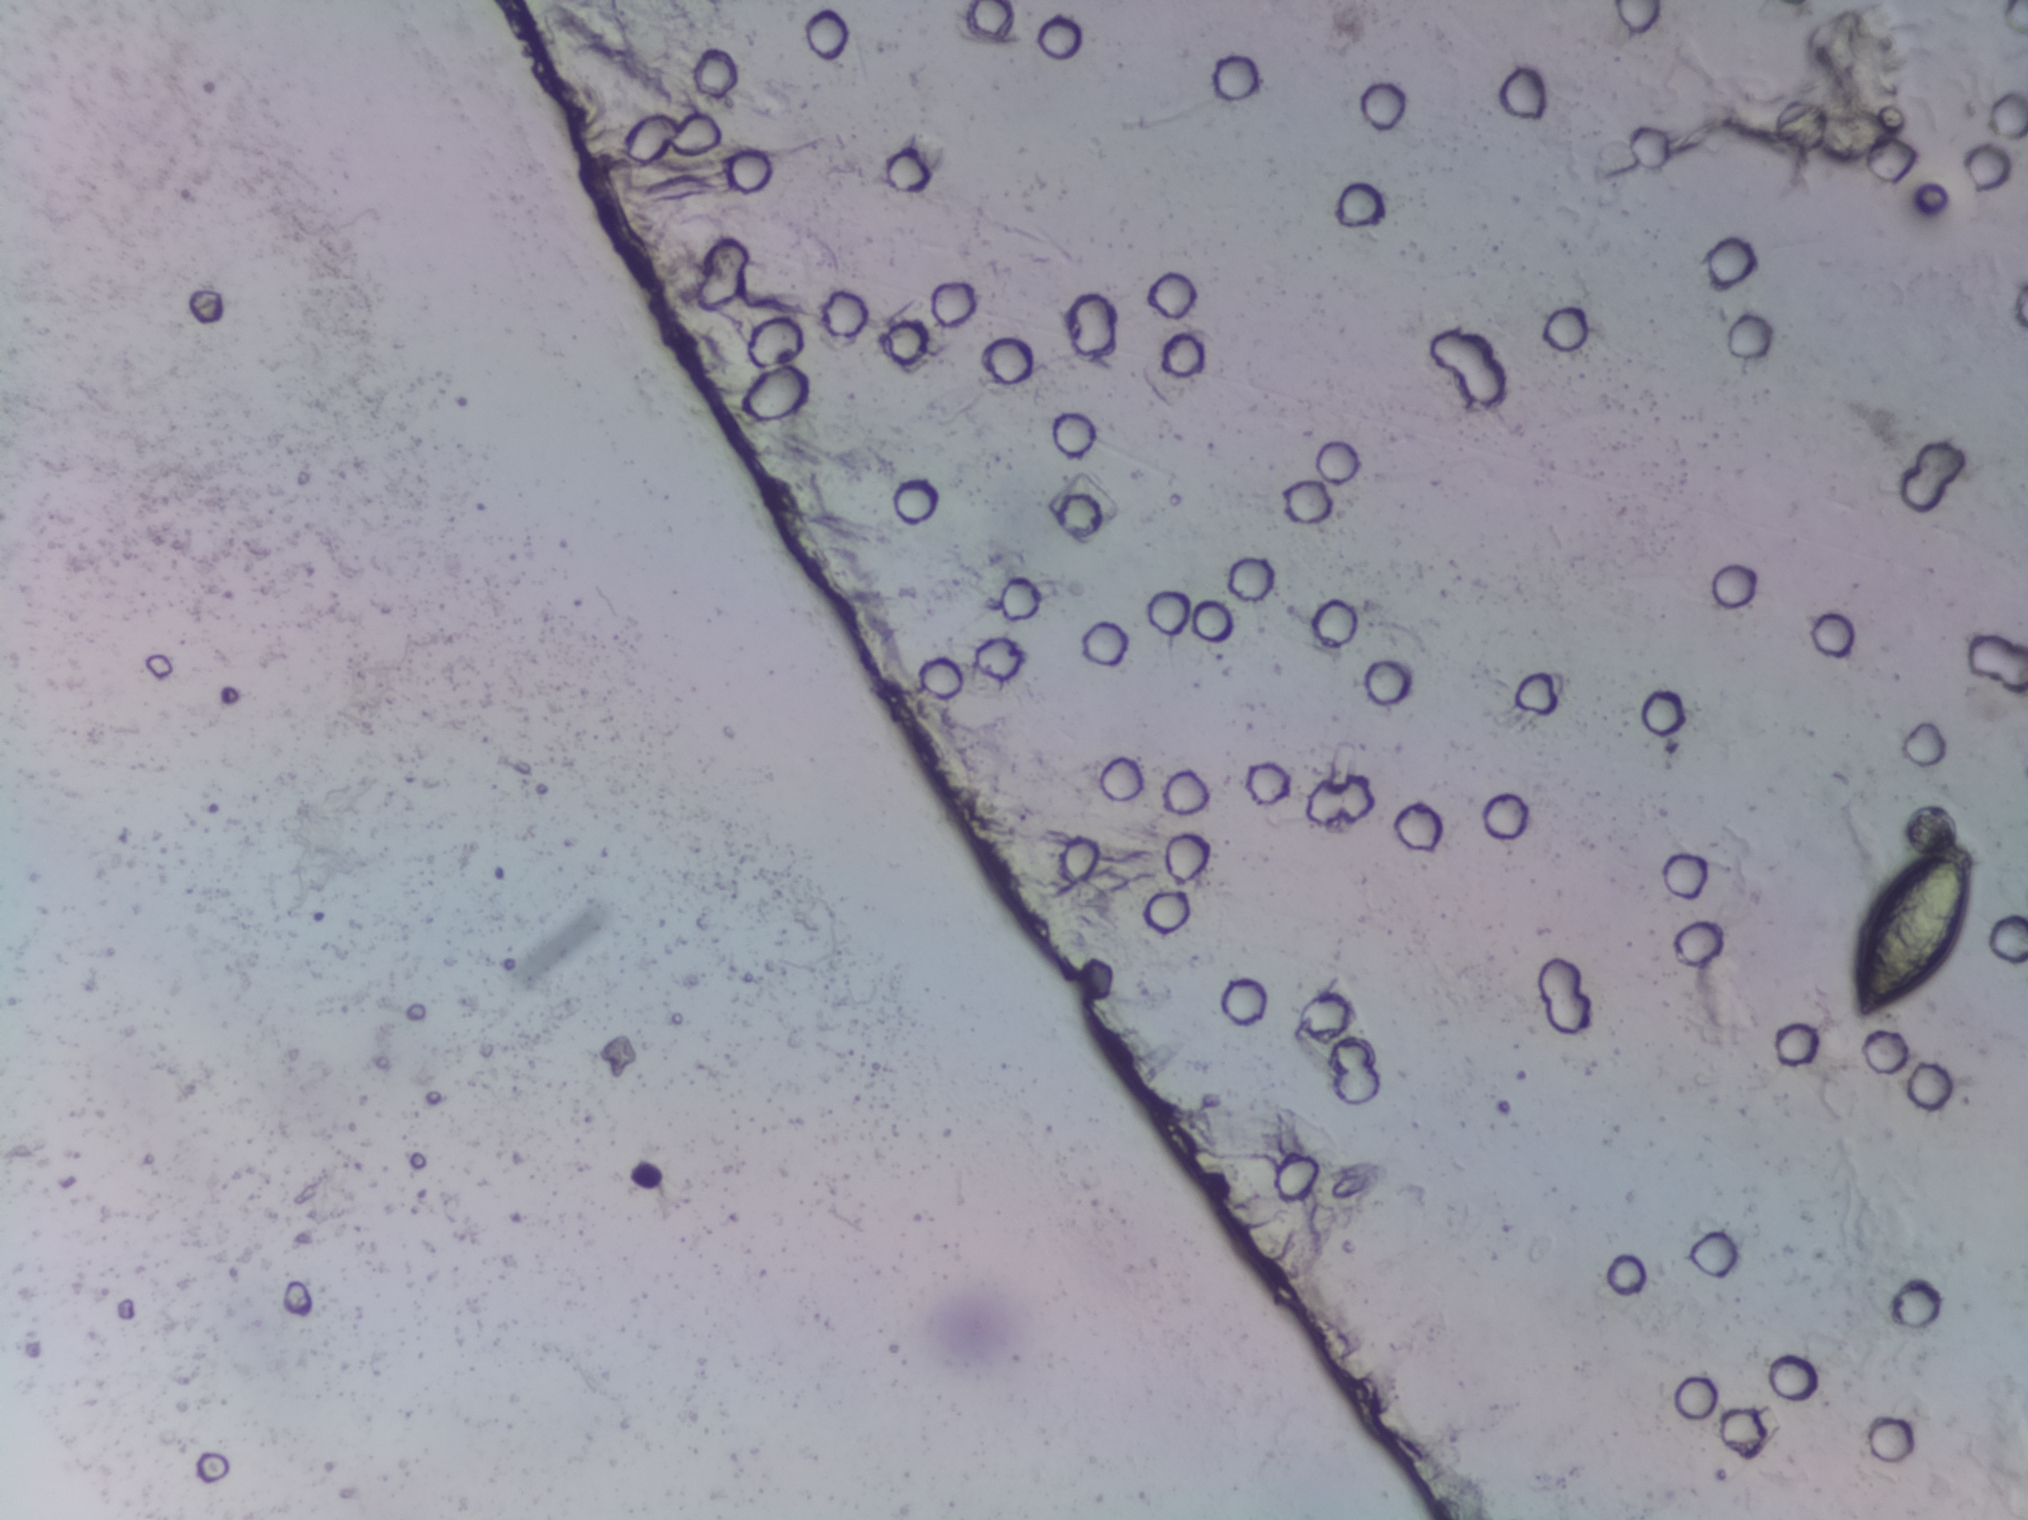
Microscope photograph (4× objective) of a membrane that a urine sample was filtered through. The field of view is about 1.5 mm × 1.1 mm.
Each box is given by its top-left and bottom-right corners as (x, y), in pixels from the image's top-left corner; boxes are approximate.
Schistosoma egg areas, outlined: top-left (1842, 813), bottom-right (1991, 1034). Eggs that touch can end up inside the same outlined area.